Urine filter membrane photographed through a 4× microscope objective.
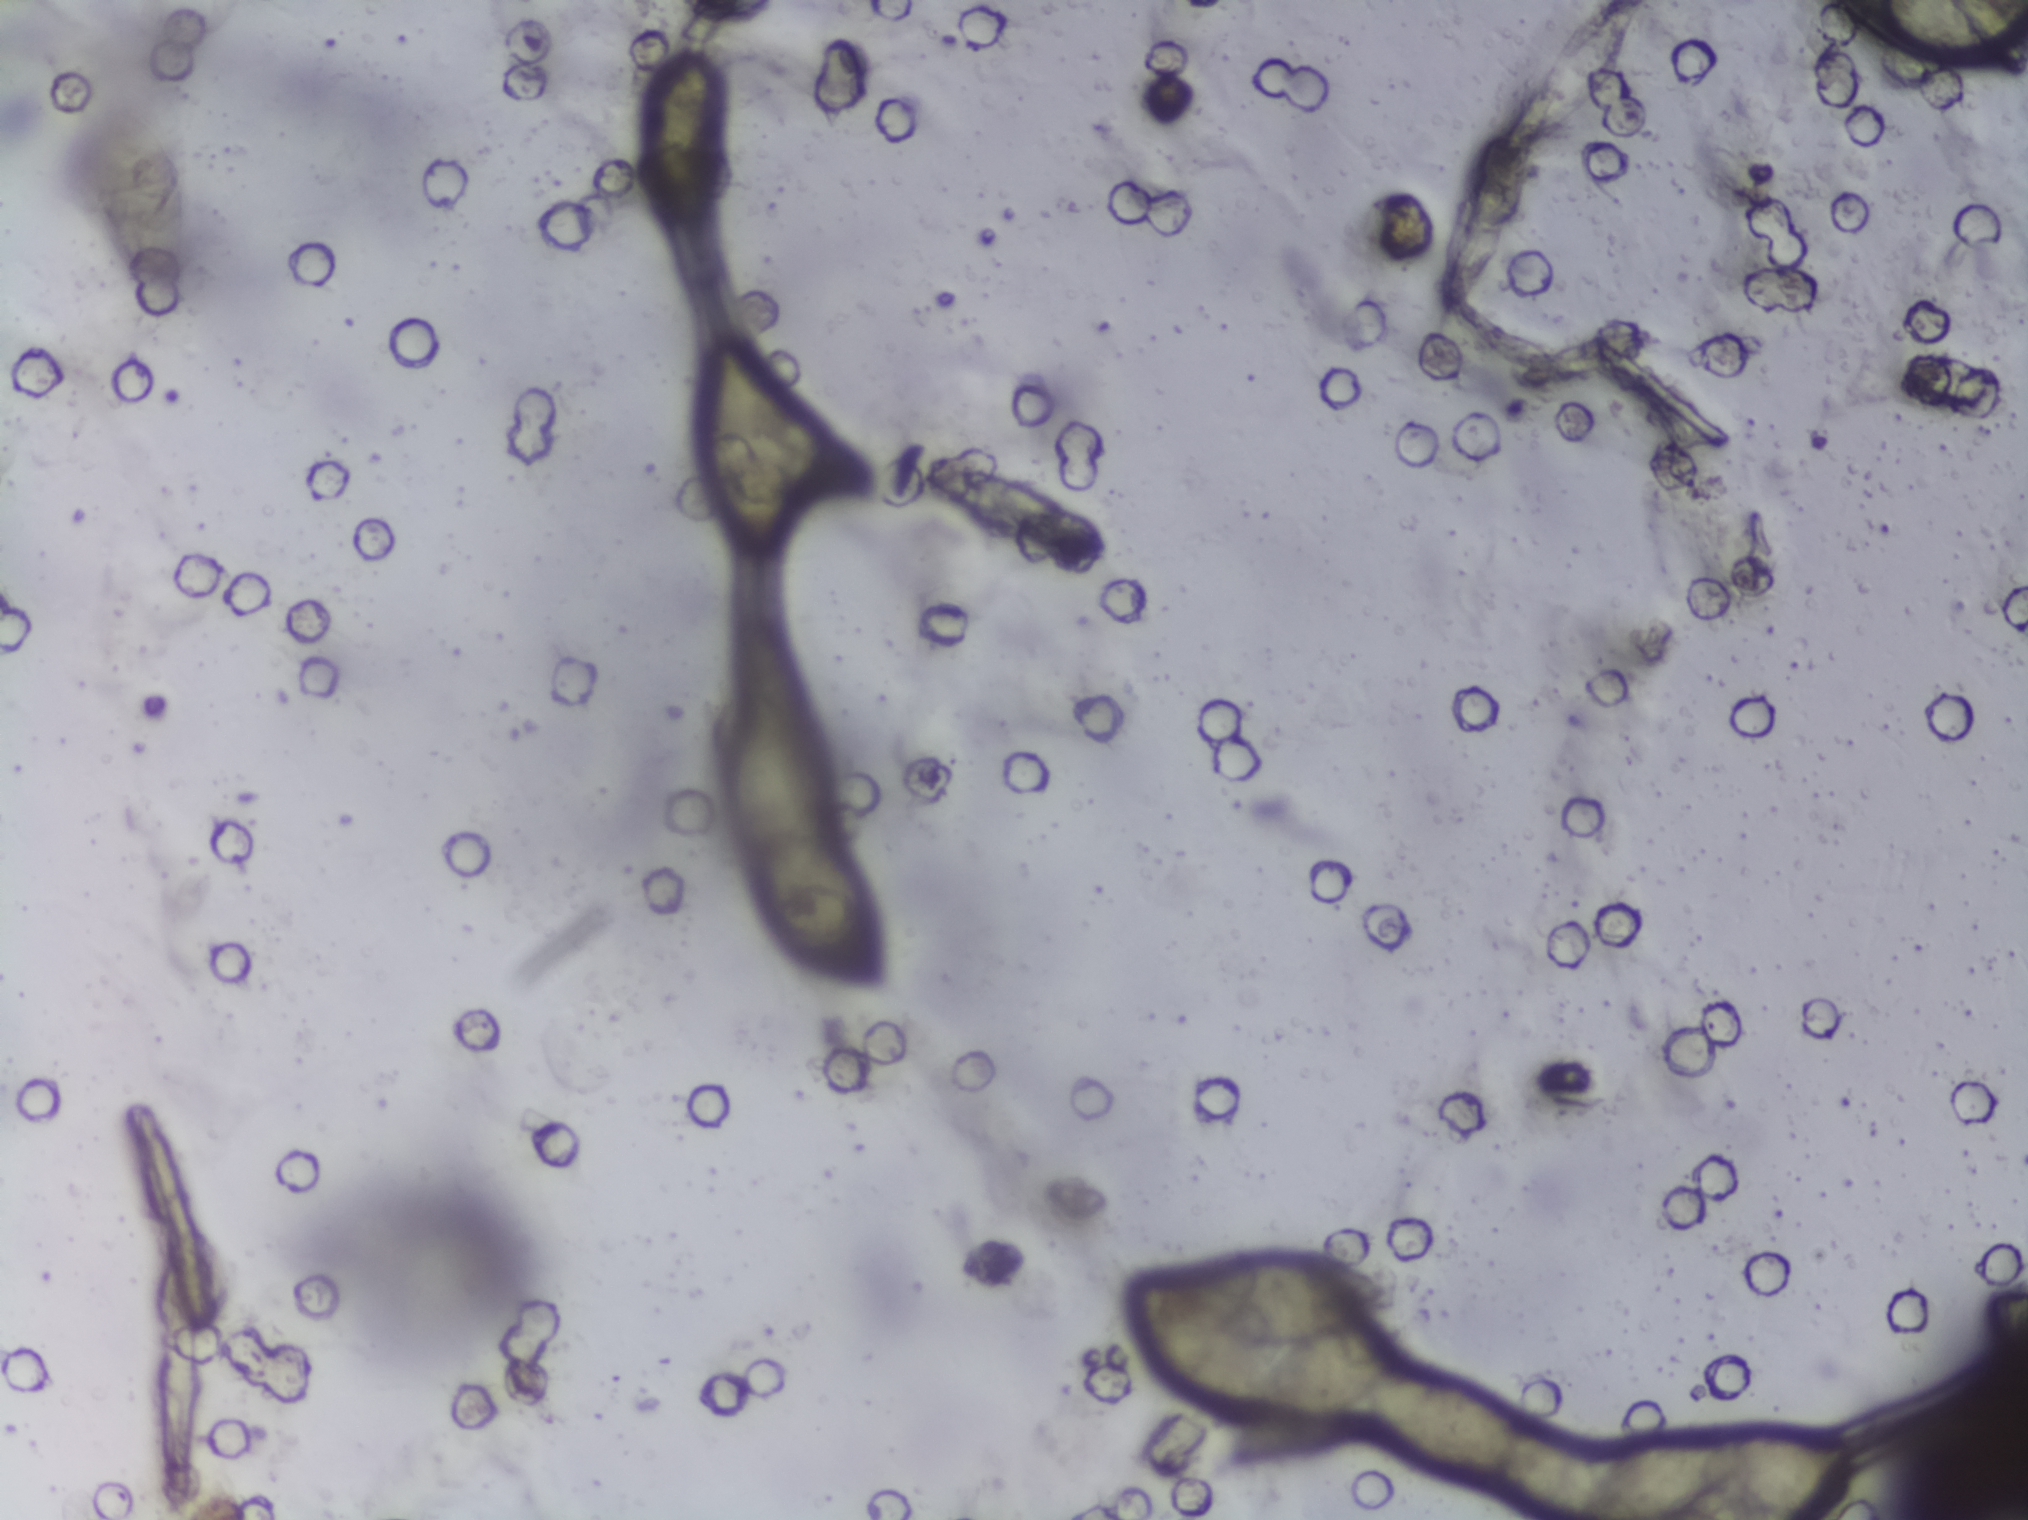
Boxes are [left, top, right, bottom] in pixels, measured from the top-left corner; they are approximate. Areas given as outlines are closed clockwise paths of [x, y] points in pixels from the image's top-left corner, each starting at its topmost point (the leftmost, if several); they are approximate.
The expert annotation outlines Schistosoma eggs in five areas, left to right: box [652, 49, 721, 228]; box [702, 339, 874, 562]; box [742, 824, 882, 989]; outline [1280, 1247], [1366, 1262], [1389, 1276], [1389, 1292], [1332, 1325], [1405, 1328], [1405, 1346], [1373, 1385], [1421, 1369], [1476, 1376], [1514, 1403], [1523, 1430], [1573, 1445], [1592, 1471], [1623, 1445], [1677, 1433], [1734, 1437], [1760, 1428], [1836, 1430], [1850, 1438], [1852, 1457], [1819, 1499], [1789, 1517], [1568, 1519], [1493, 1494], [1479, 1473], [1438, 1472], [1396, 1456], [1384, 1444], [1366, 1394], [1294, 1455], [1261, 1467], [1221, 1470], [1248, 1411], [1200, 1400], [1179, 1386], [1131, 1331], [1124, 1295], [1140, 1279], [1177, 1279], [1193, 1260] (eggs clustered together; reaching the bottom edge of the frame); box [1827, 0, 2027, 63] (reaching the top and right edges of the frame). Marked pixels, not the boxes and the outline around them: about 4.4% of the image. An outlined area can hold more than one egg.